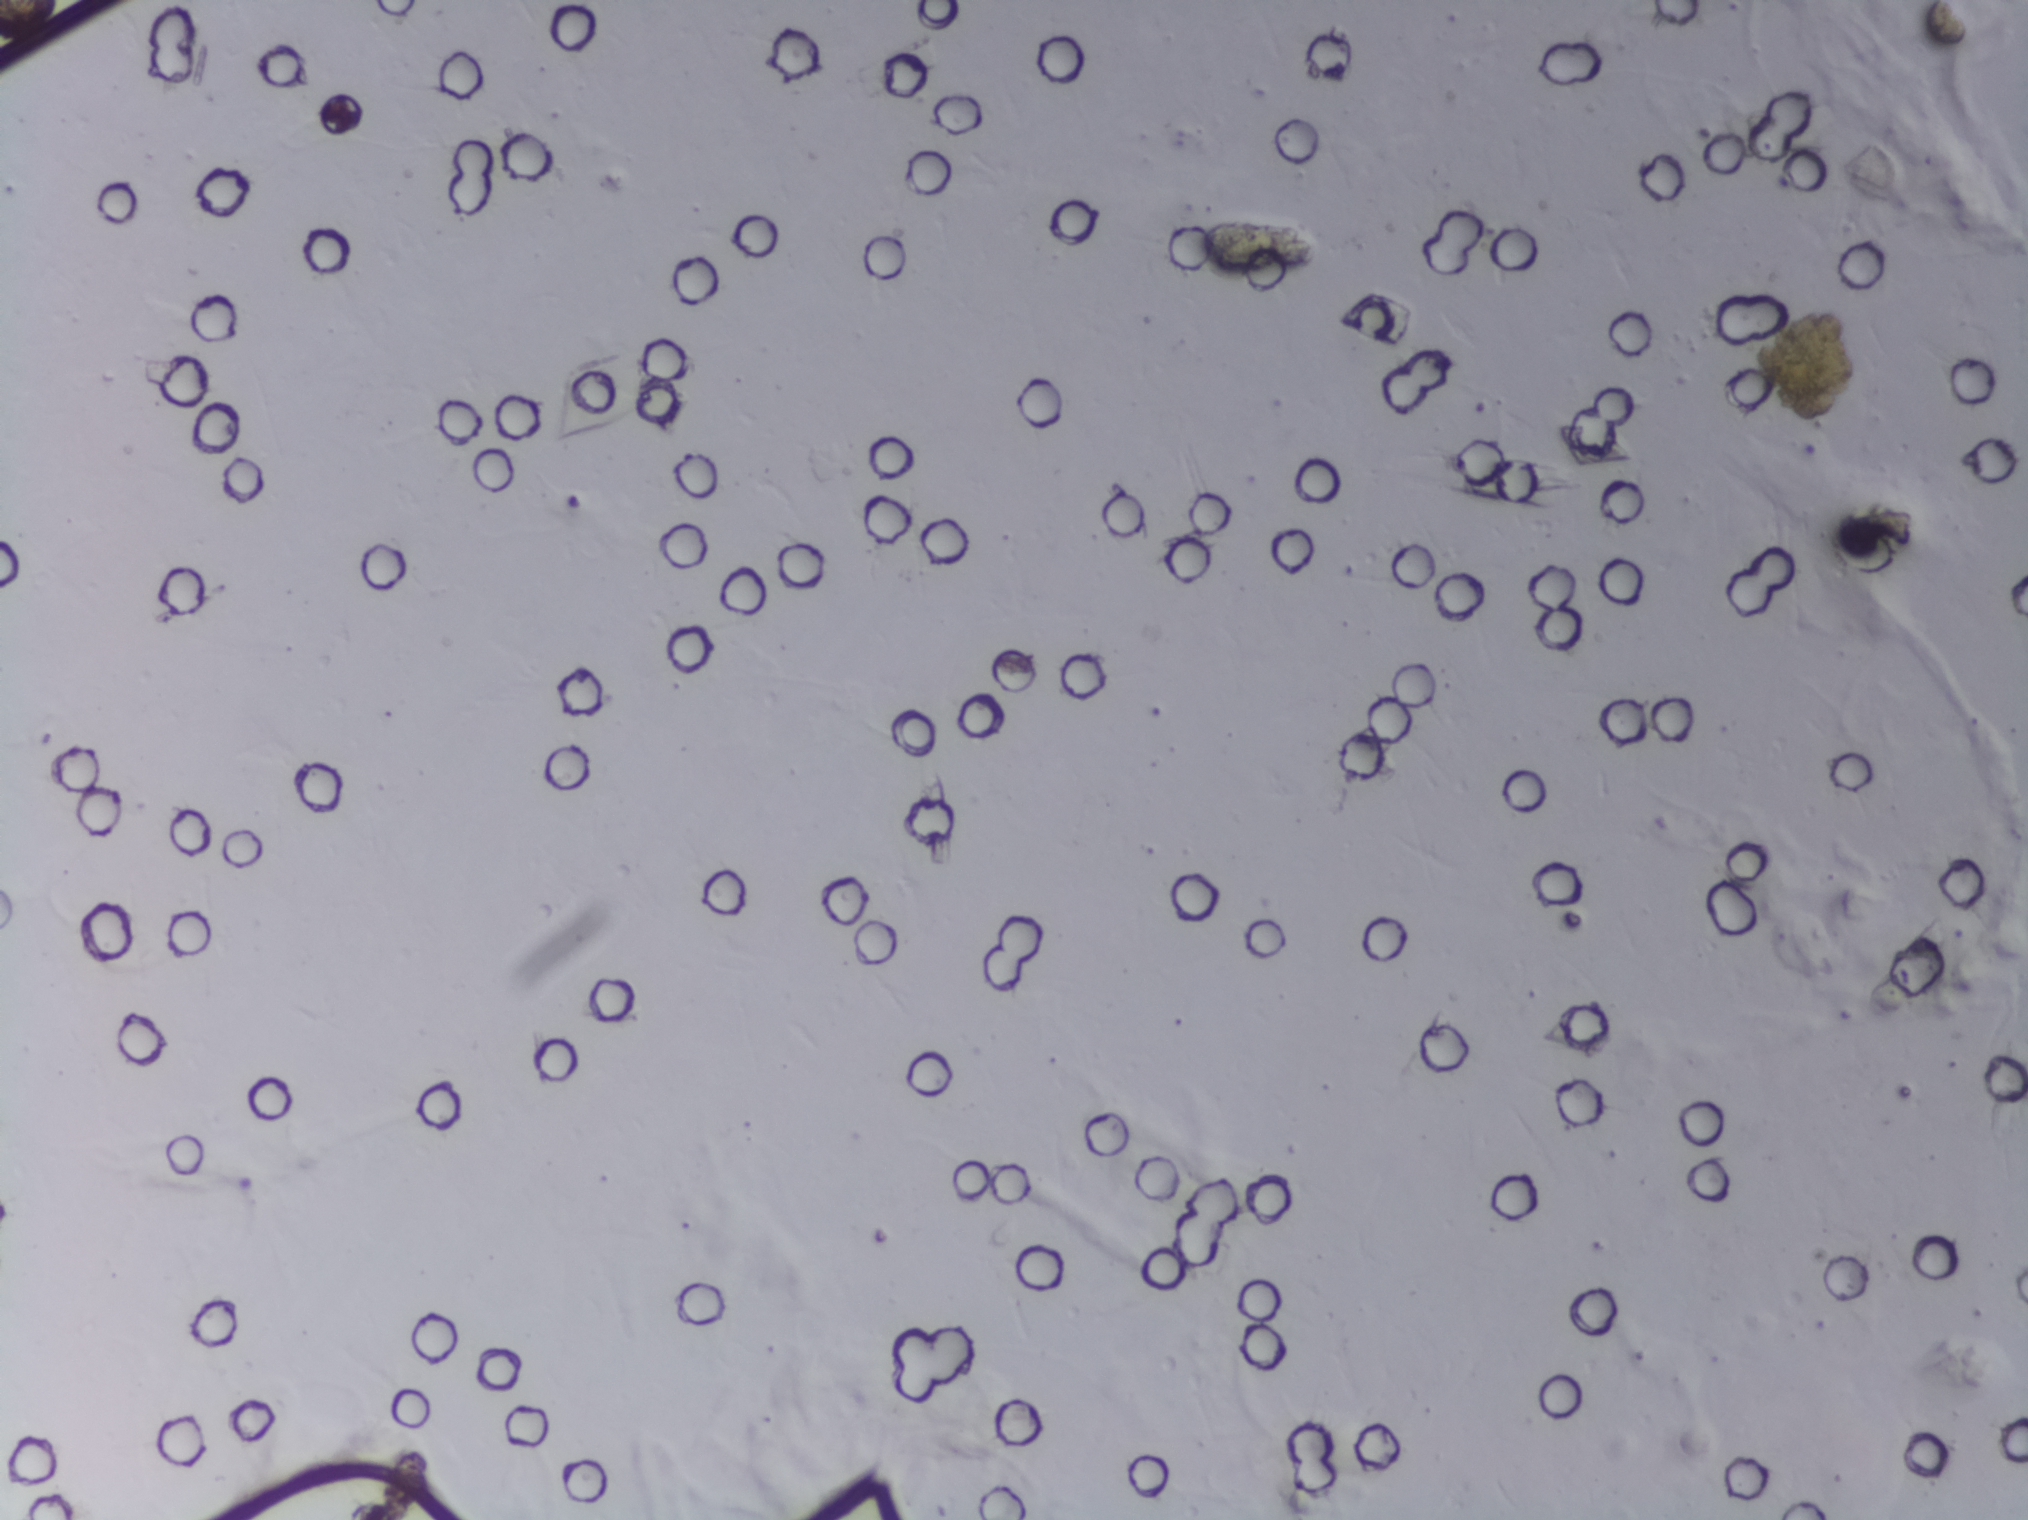
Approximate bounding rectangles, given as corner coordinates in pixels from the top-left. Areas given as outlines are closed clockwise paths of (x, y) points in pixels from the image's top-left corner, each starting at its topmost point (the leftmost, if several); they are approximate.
The expert annotation outlines no Schistosoma egg in this image.
Photograph from an automated digital microscope: urine filter membrane, 4× objective.